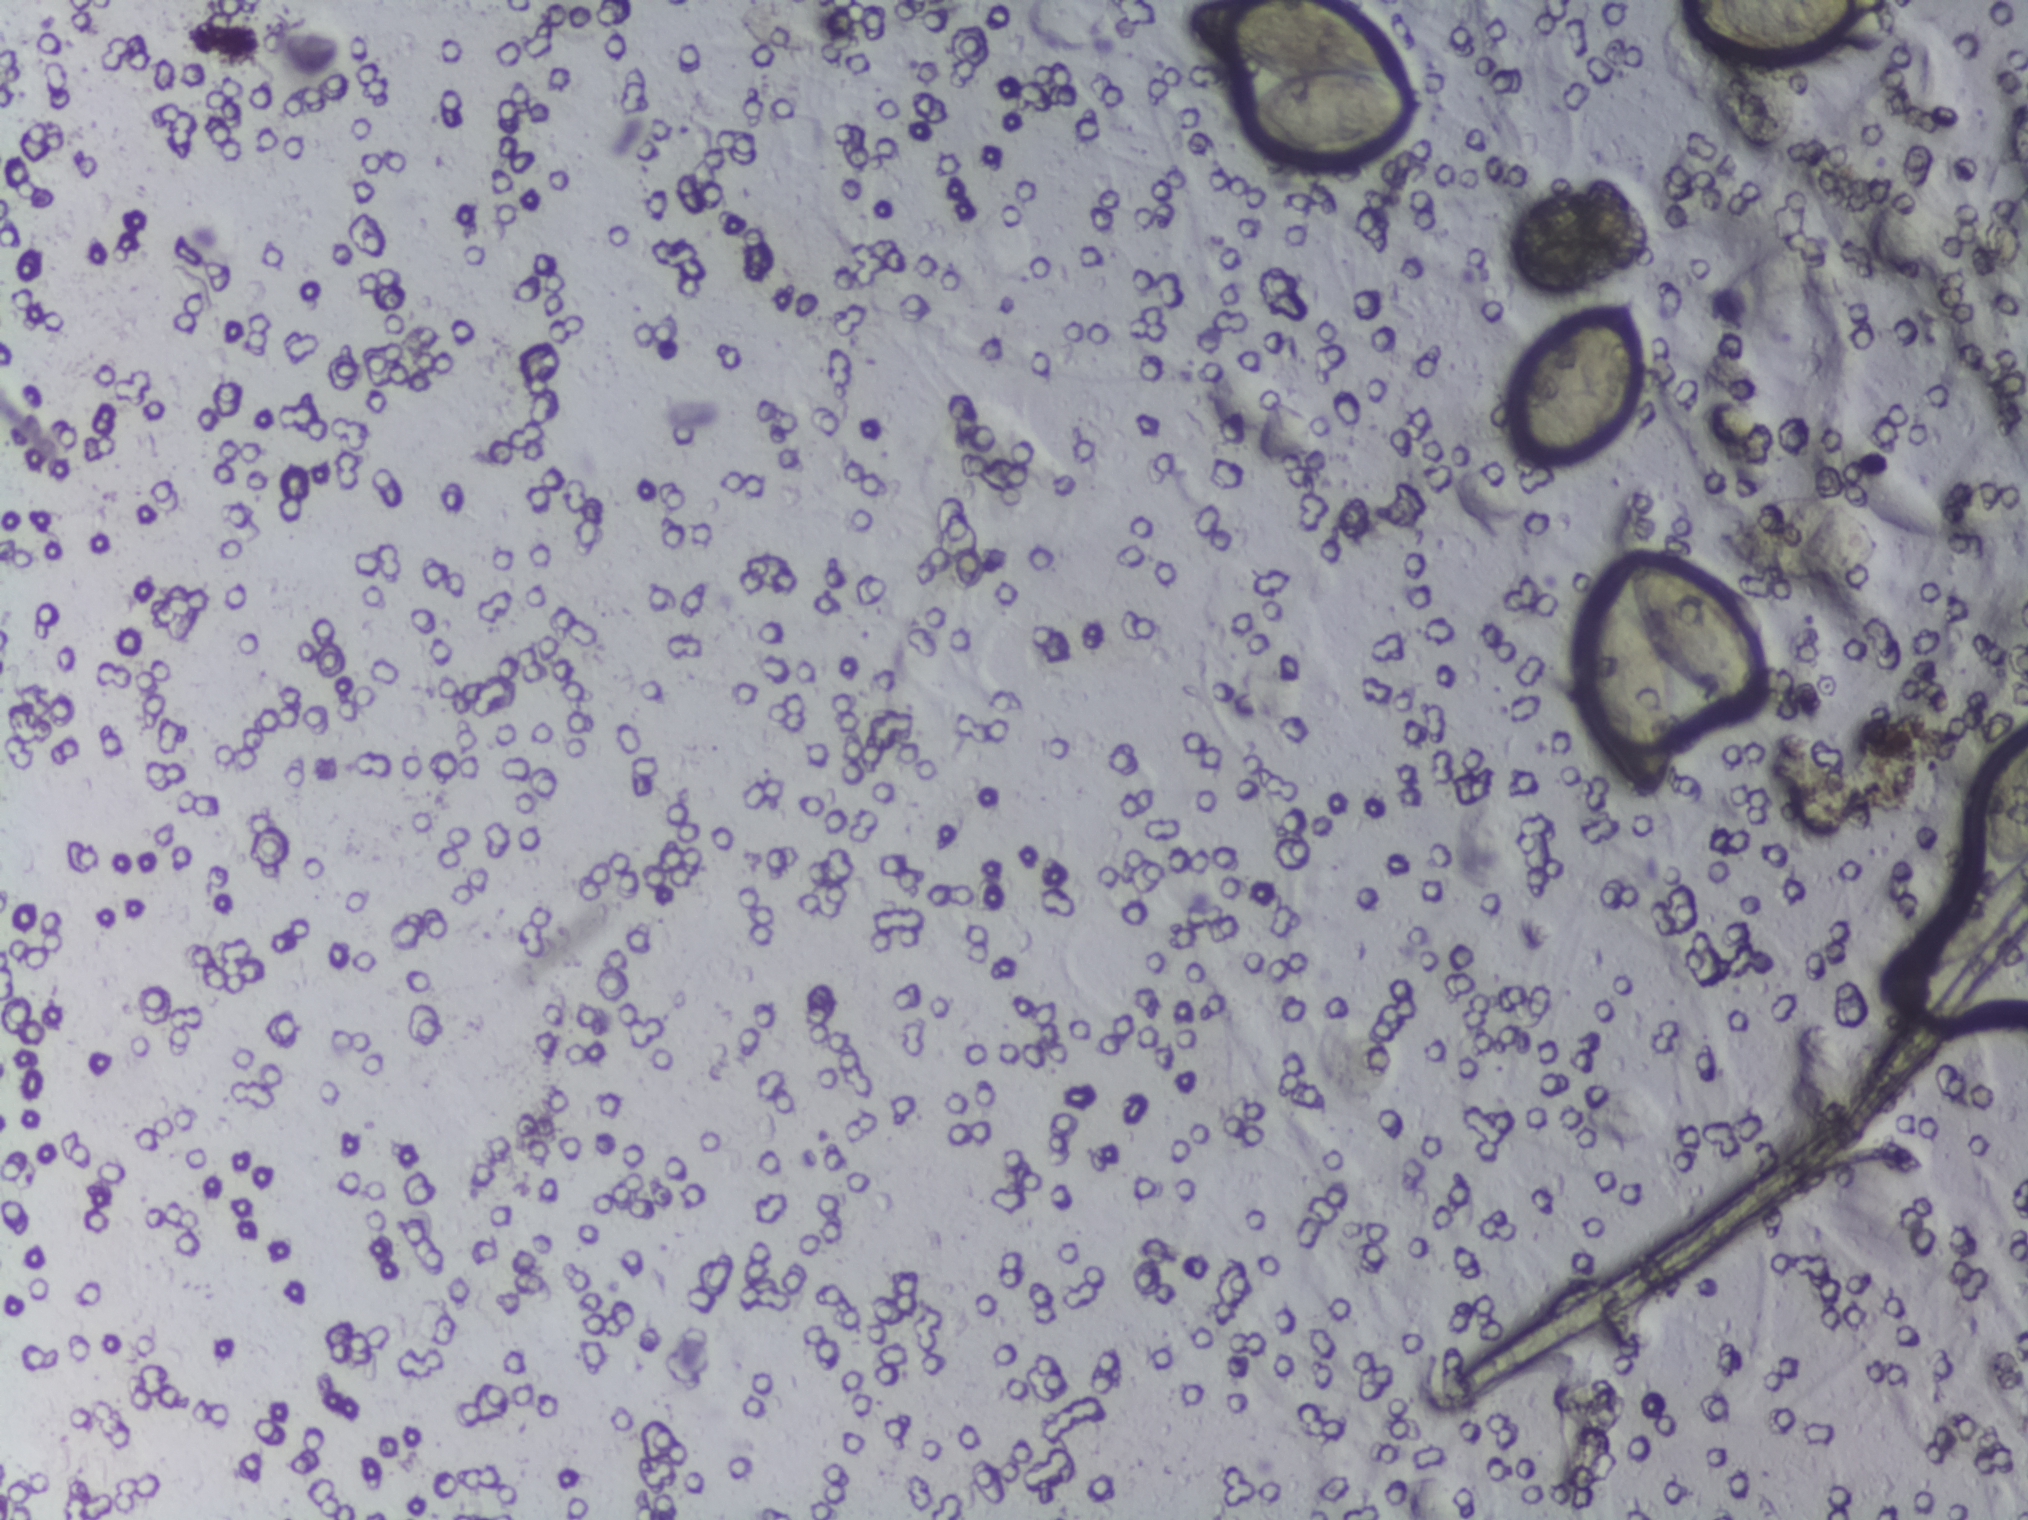
Microscope photograph (4× objective) of a membrane that a urine sample was filtered through. The field of view is about 1.5 mm × 1.1 mm.
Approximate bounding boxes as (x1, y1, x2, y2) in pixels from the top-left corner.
Schistosoma eggs are outlined in six areas of this image, listed from left to right: (1186, 0, 1427, 162) (reaching the top edge of the frame); (1509, 290, 1642, 470); (1574, 551, 1770, 805); (1678, 0, 1875, 56) (reaching the top edge of the frame); (1716, 495, 1880, 584); (1979, 734, 2027, 889) (reaching the right edge of the frame). Marked pixels, not the boxes around them: about 3.3% of the image. A single outlined area may contain several eggs.